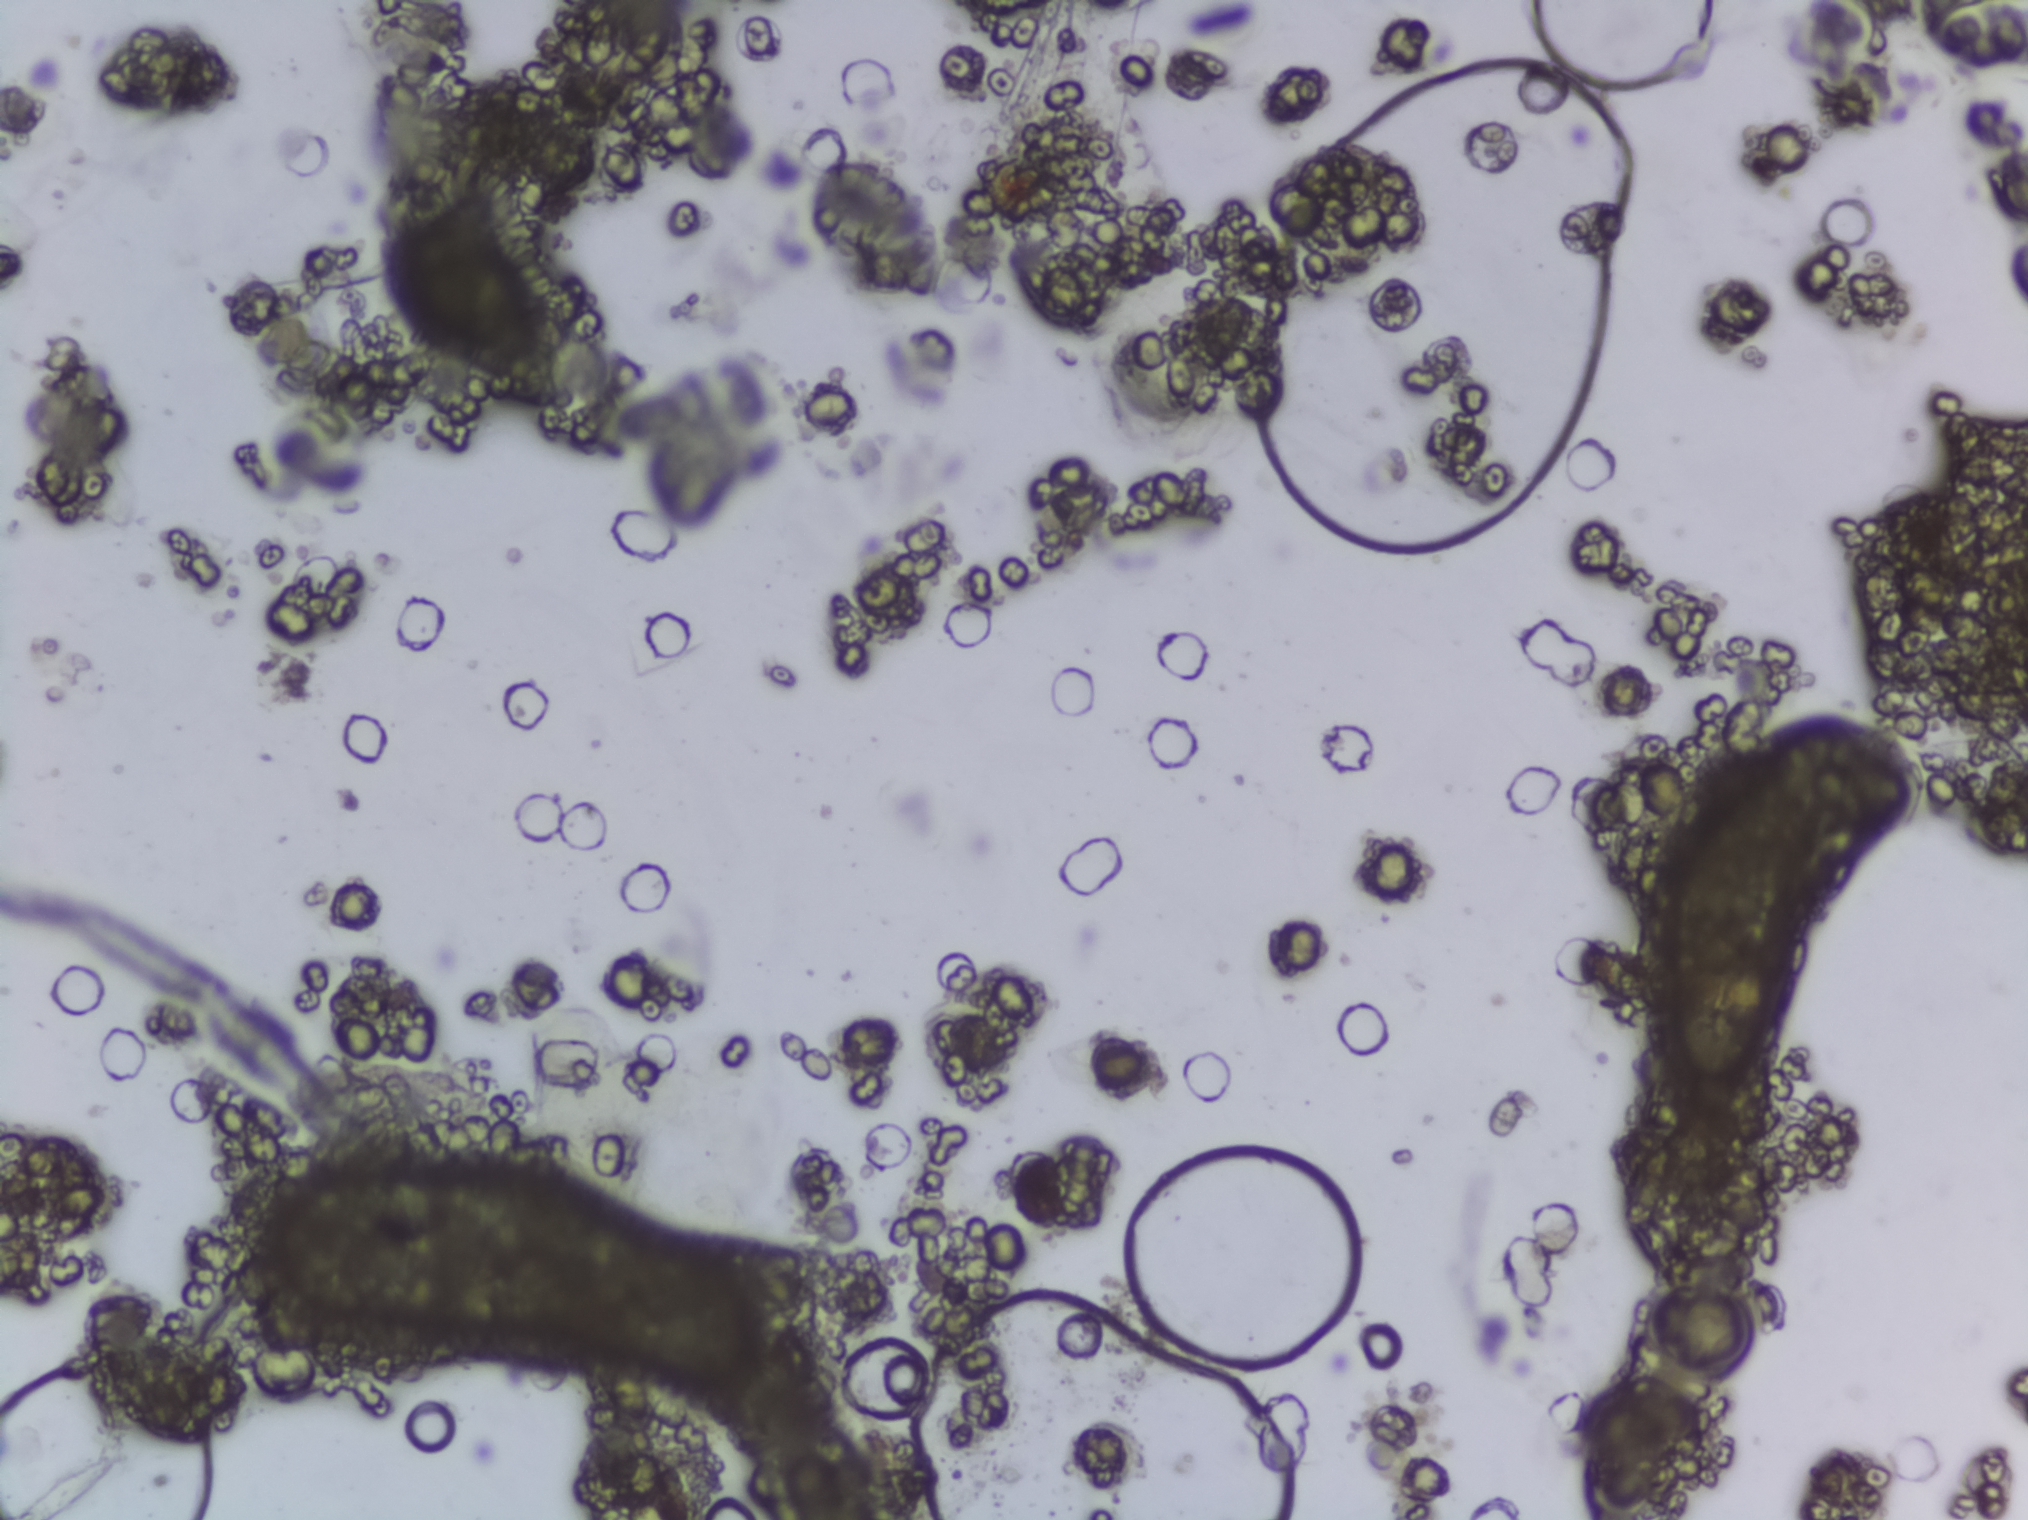
Photograph from an automated digital microscope: urine filter membrane, 4× objective.
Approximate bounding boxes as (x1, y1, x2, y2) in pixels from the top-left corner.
No Schistosoma egg is outlined in this image's expert annotation.